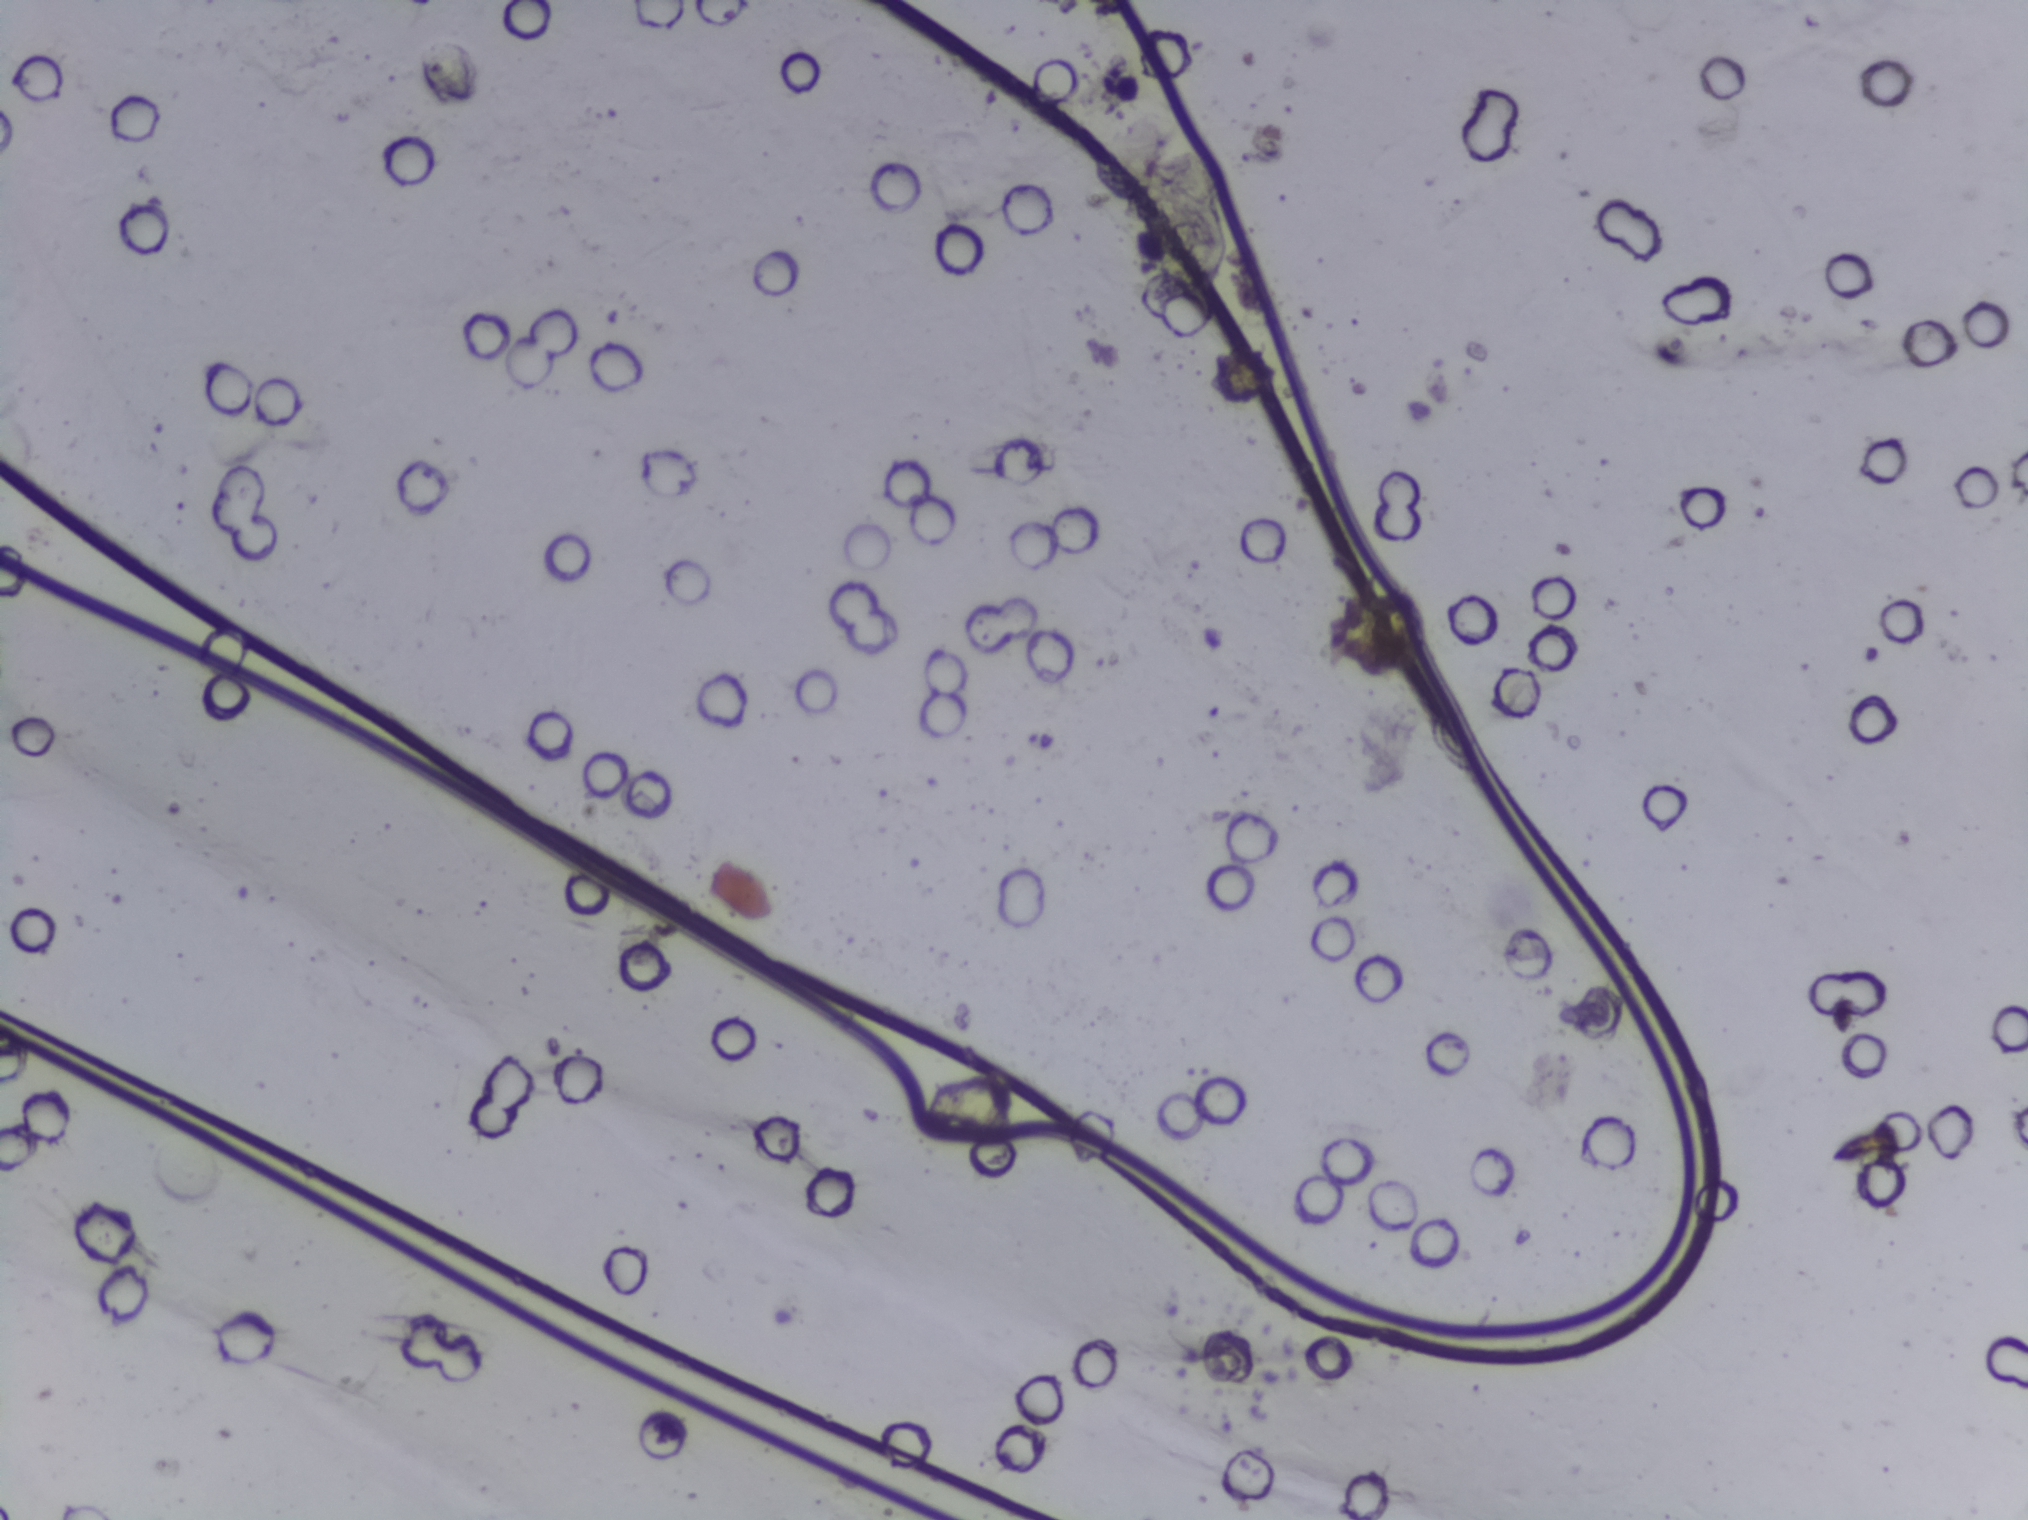
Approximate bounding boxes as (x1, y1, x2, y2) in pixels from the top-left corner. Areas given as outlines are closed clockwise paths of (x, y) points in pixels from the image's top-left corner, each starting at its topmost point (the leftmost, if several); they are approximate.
Schistosoma eggs: none outlined.
Photomicrograph of a urine filtration membrane, 4× objective.